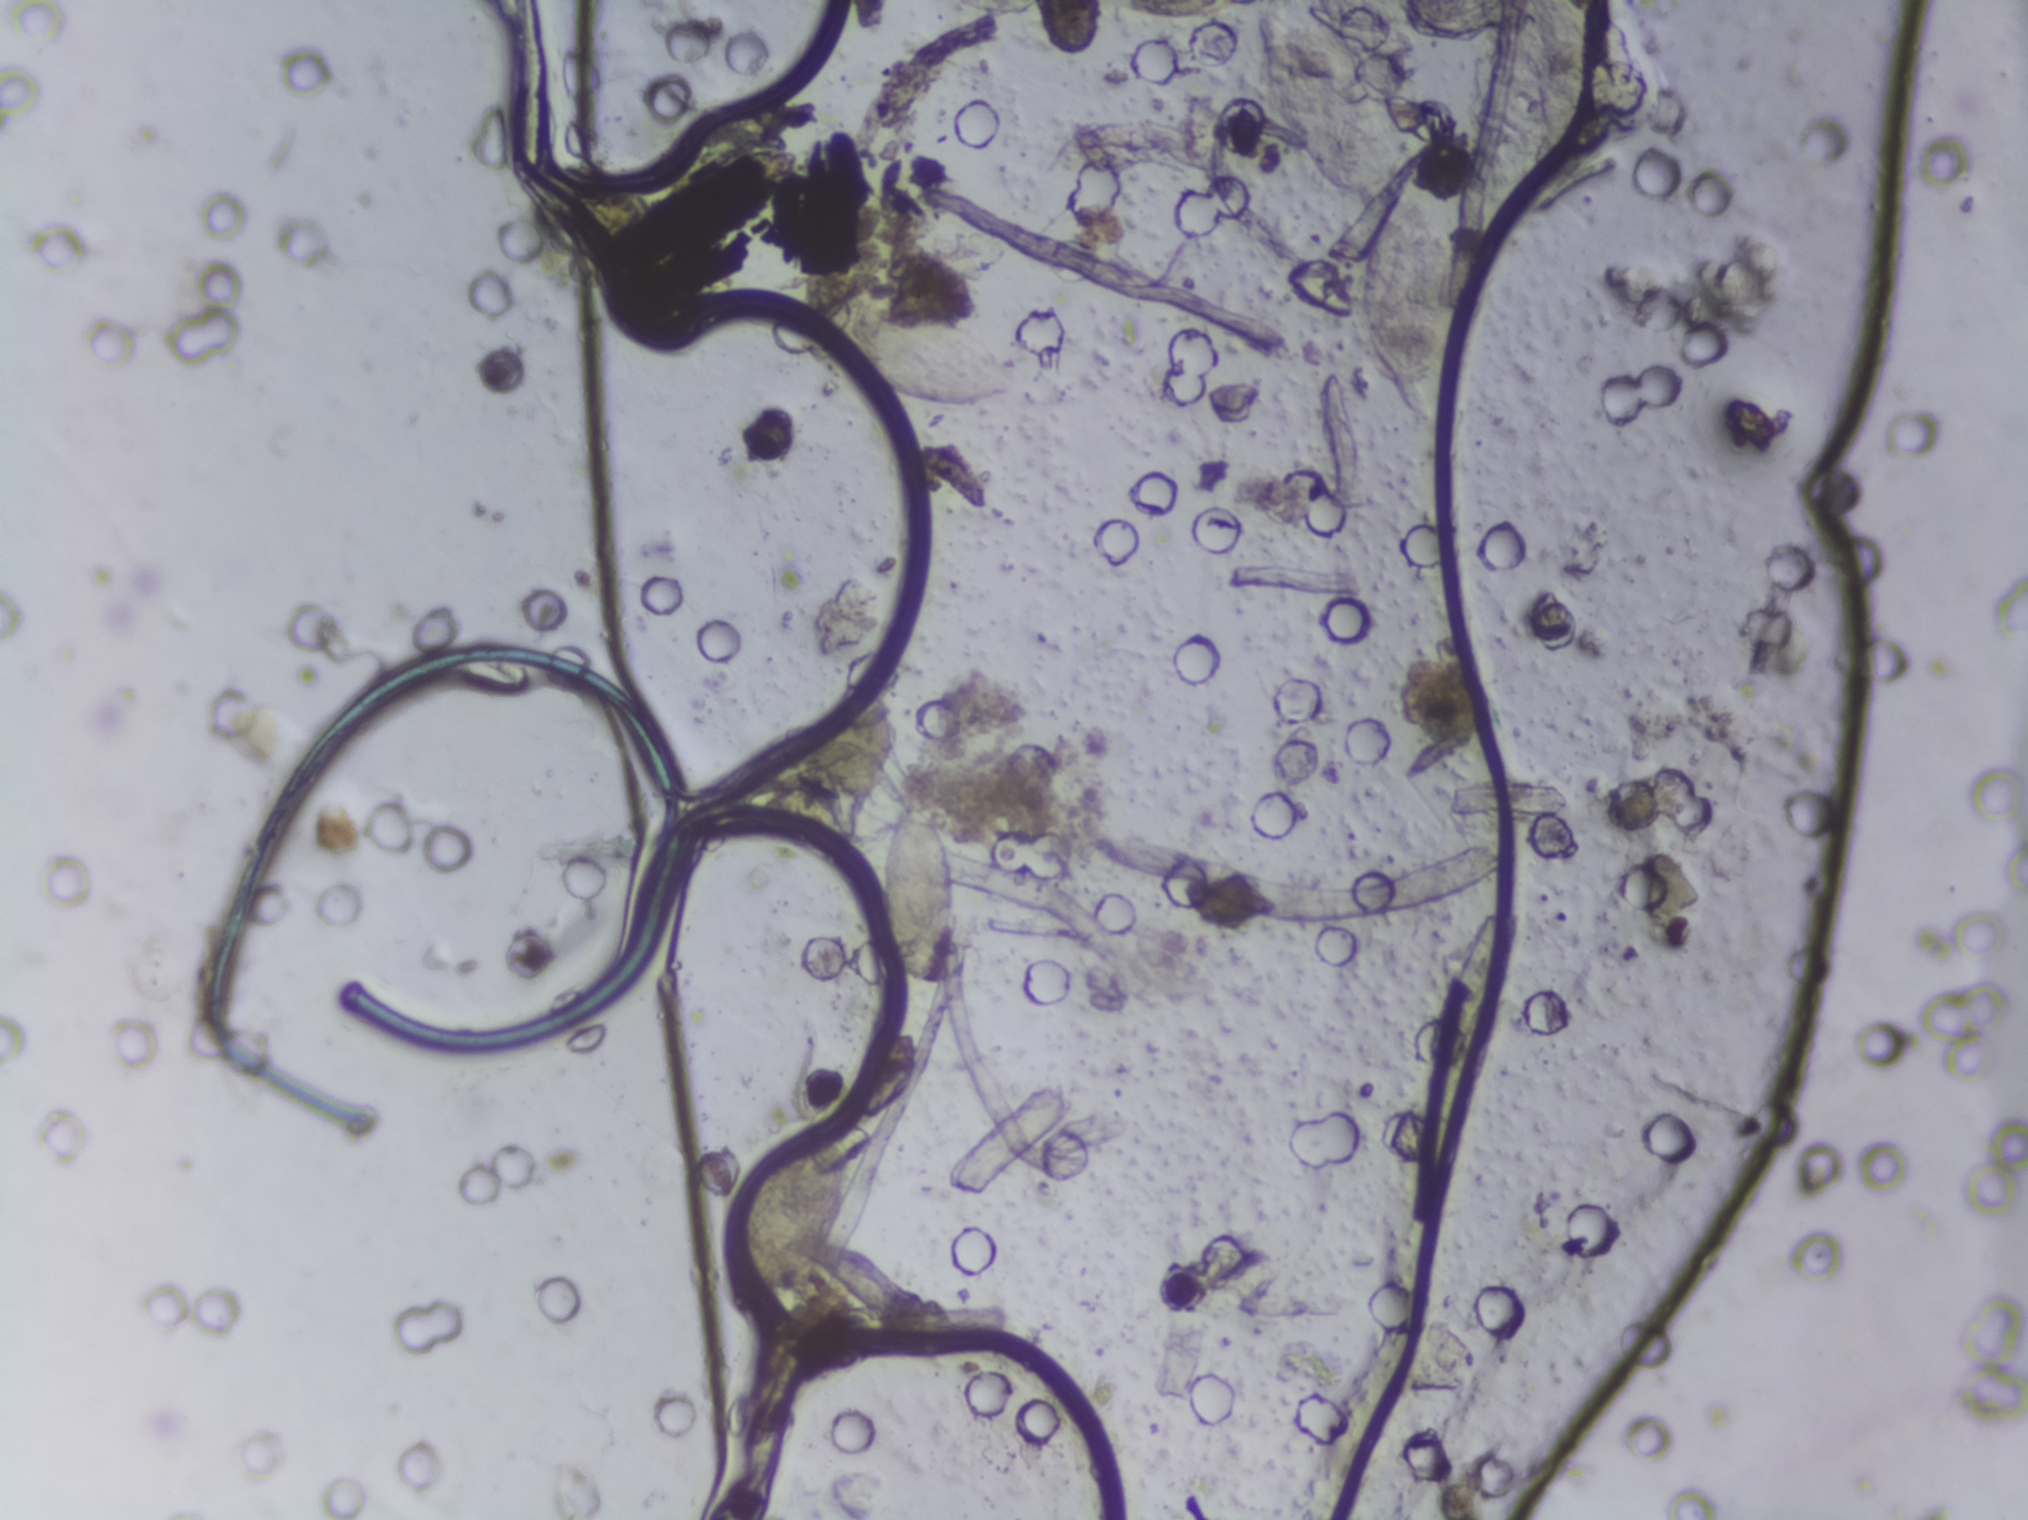
Urine filtration membrane under a 4× objective, photographed by an automated digital microscope.
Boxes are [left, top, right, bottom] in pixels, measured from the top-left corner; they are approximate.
Findings: five areas outlined as Schistosoma eggs. Locations, left to right: [732, 1127, 849, 1312]; [809, 295, 1017, 408]; [877, 797, 959, 988]; [1250, 8, 1416, 196]; [1350, 193, 1461, 394]. About 2.6% of the image's pixels are marked (the marked pixels themselves, not the boxes around them). Eggs that touch can end up inside the same outlined area.